Photograph from an automated digital microscope: urine filter membrane, 4× objective.
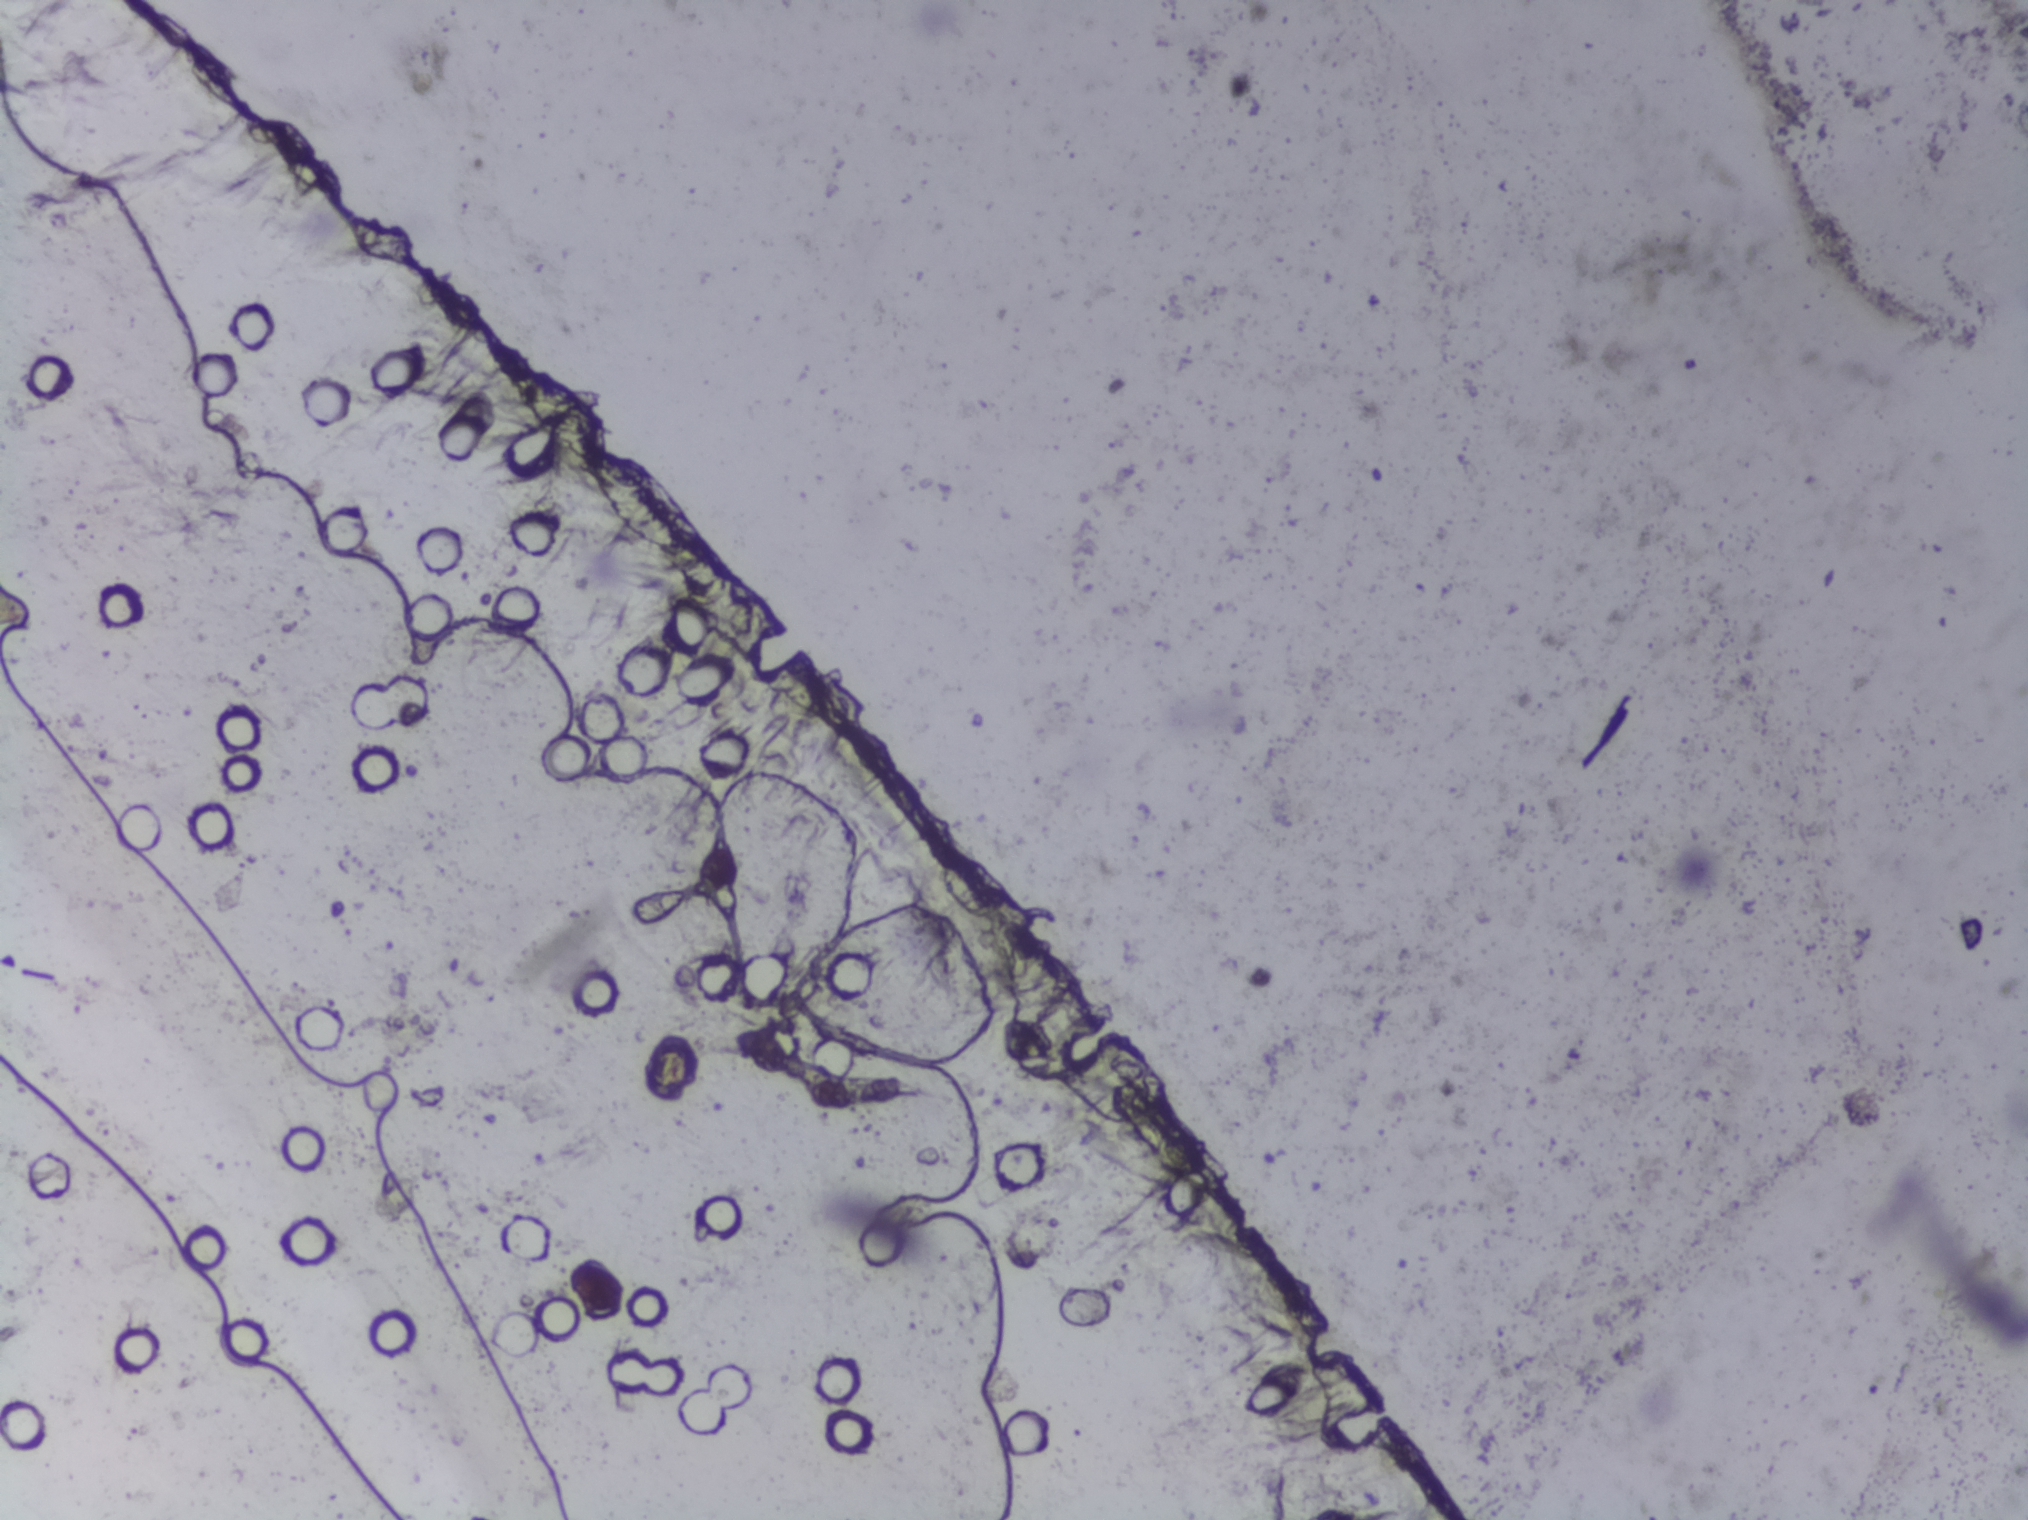
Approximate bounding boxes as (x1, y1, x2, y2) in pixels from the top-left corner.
The expert annotation marks no Schistosoma egg in this field of view.